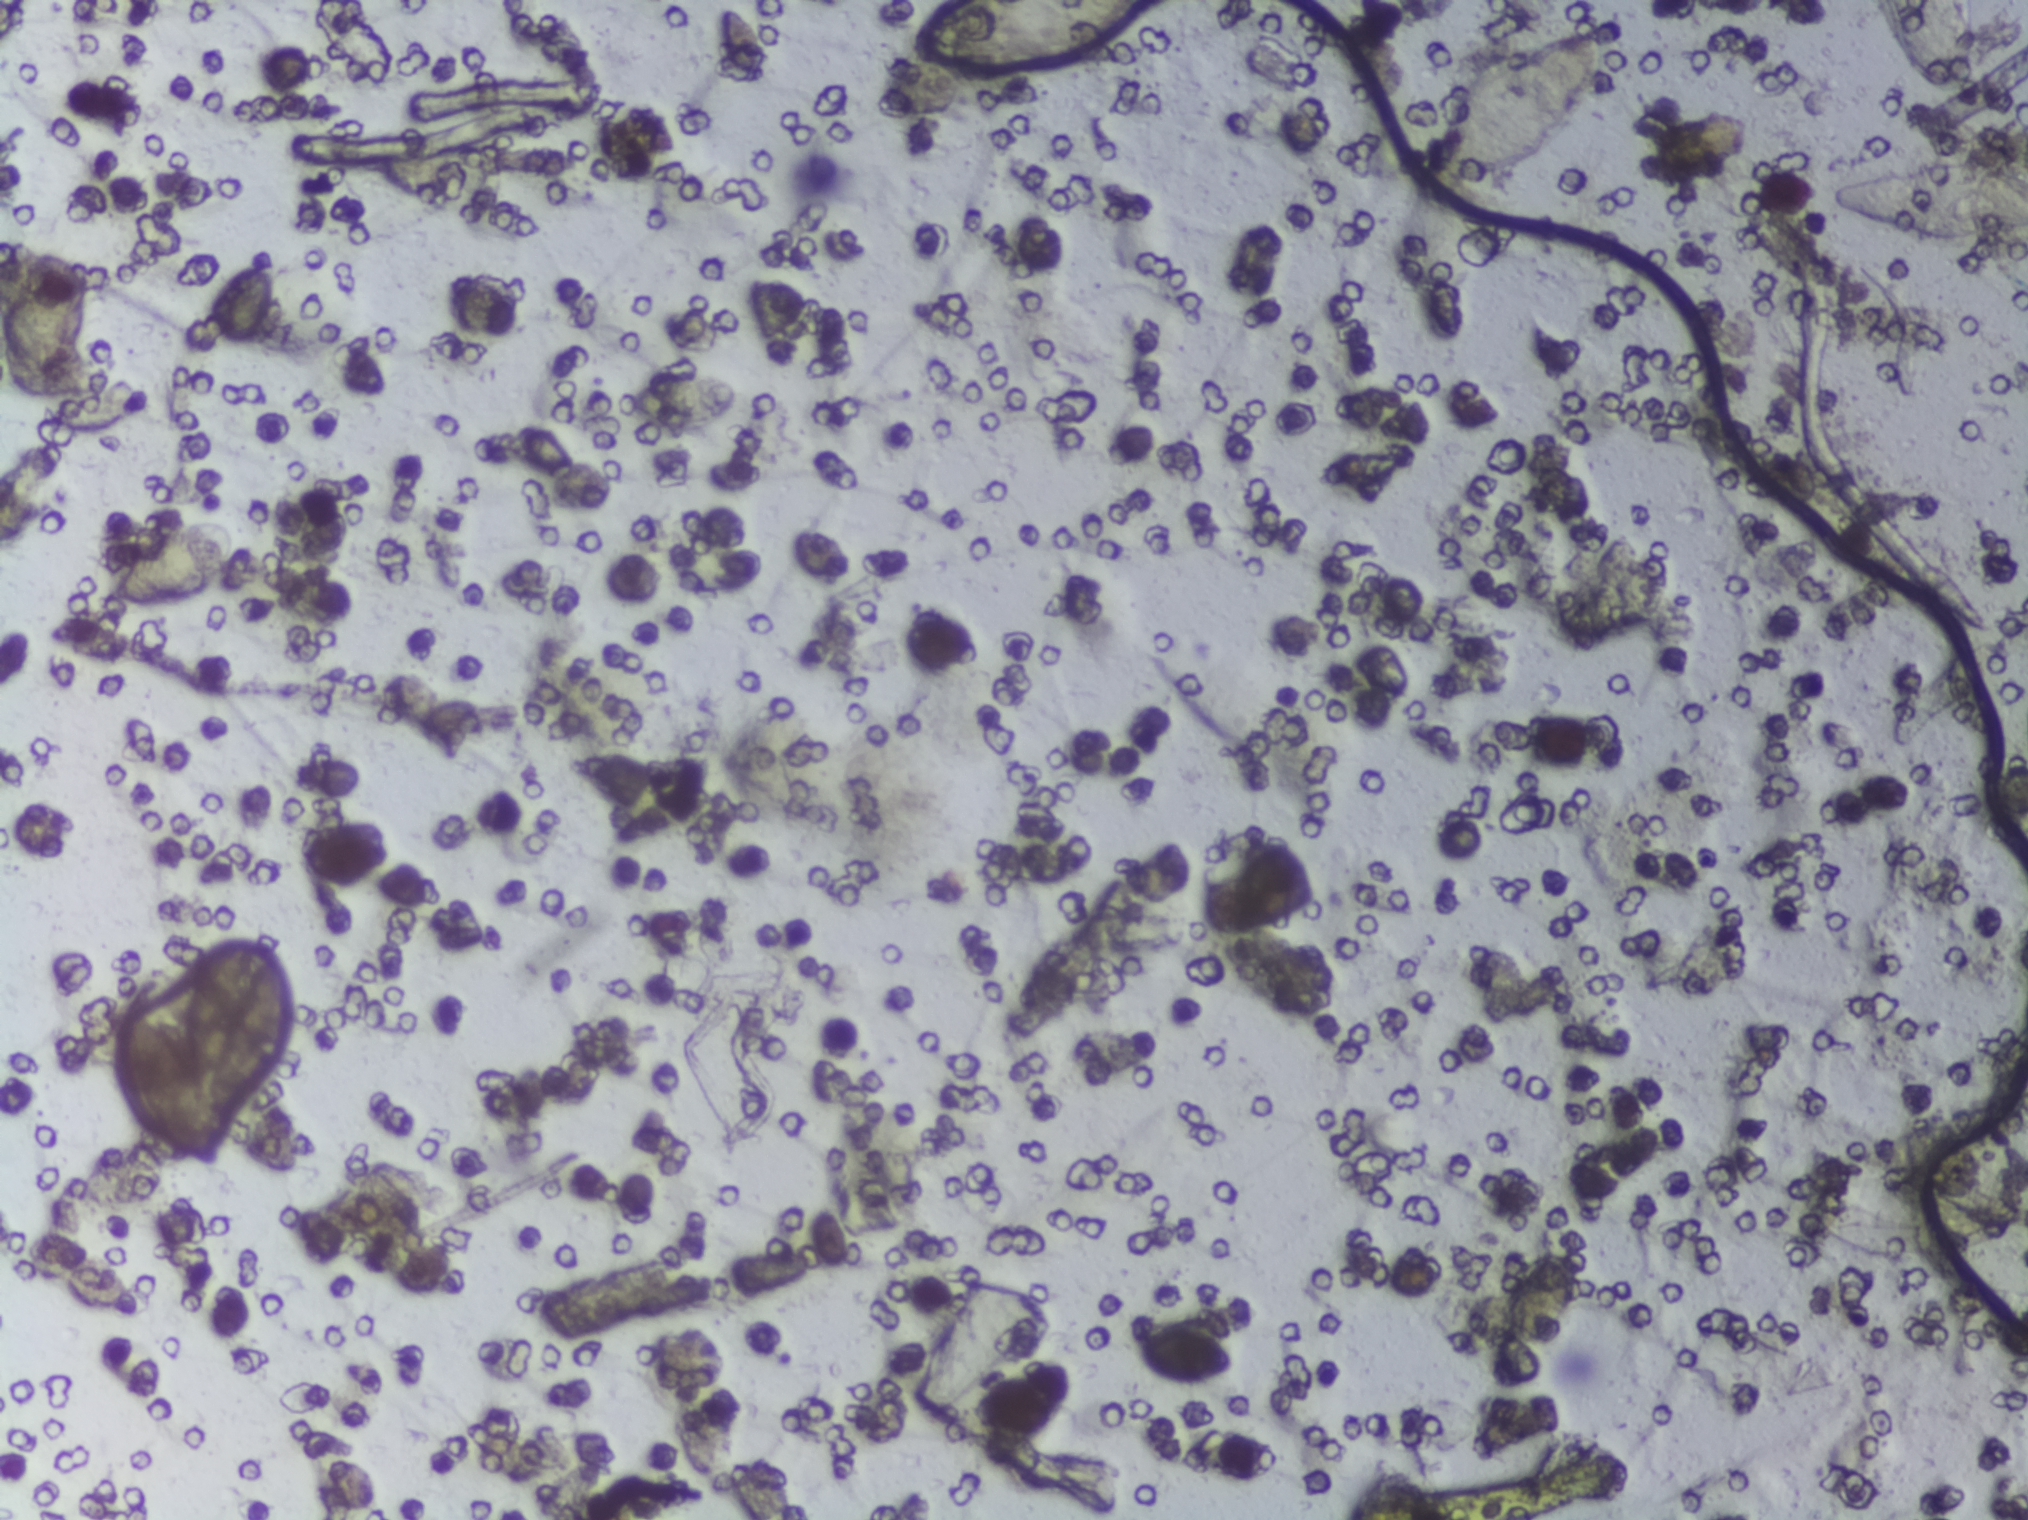
Photograph from an automated digital microscope: urine filter membrane, 4× objective.
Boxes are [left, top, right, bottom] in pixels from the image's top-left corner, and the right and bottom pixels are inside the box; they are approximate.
{"schistosoma_egg_areas_xyxy_px": [[108, 524, 236, 601], [125, 940, 296, 1162], [923, 0, 1146, 69], [1423, 31, 1600, 181], [1830, 158, 2027, 293], [1877, 0, 1974, 96]]} Area 3 reaches the top edge of the frame. Area 5 reaches the right edge of the frame. Area 6 reaches the top edge of the frame.
A single outlined area may contain several eggs.